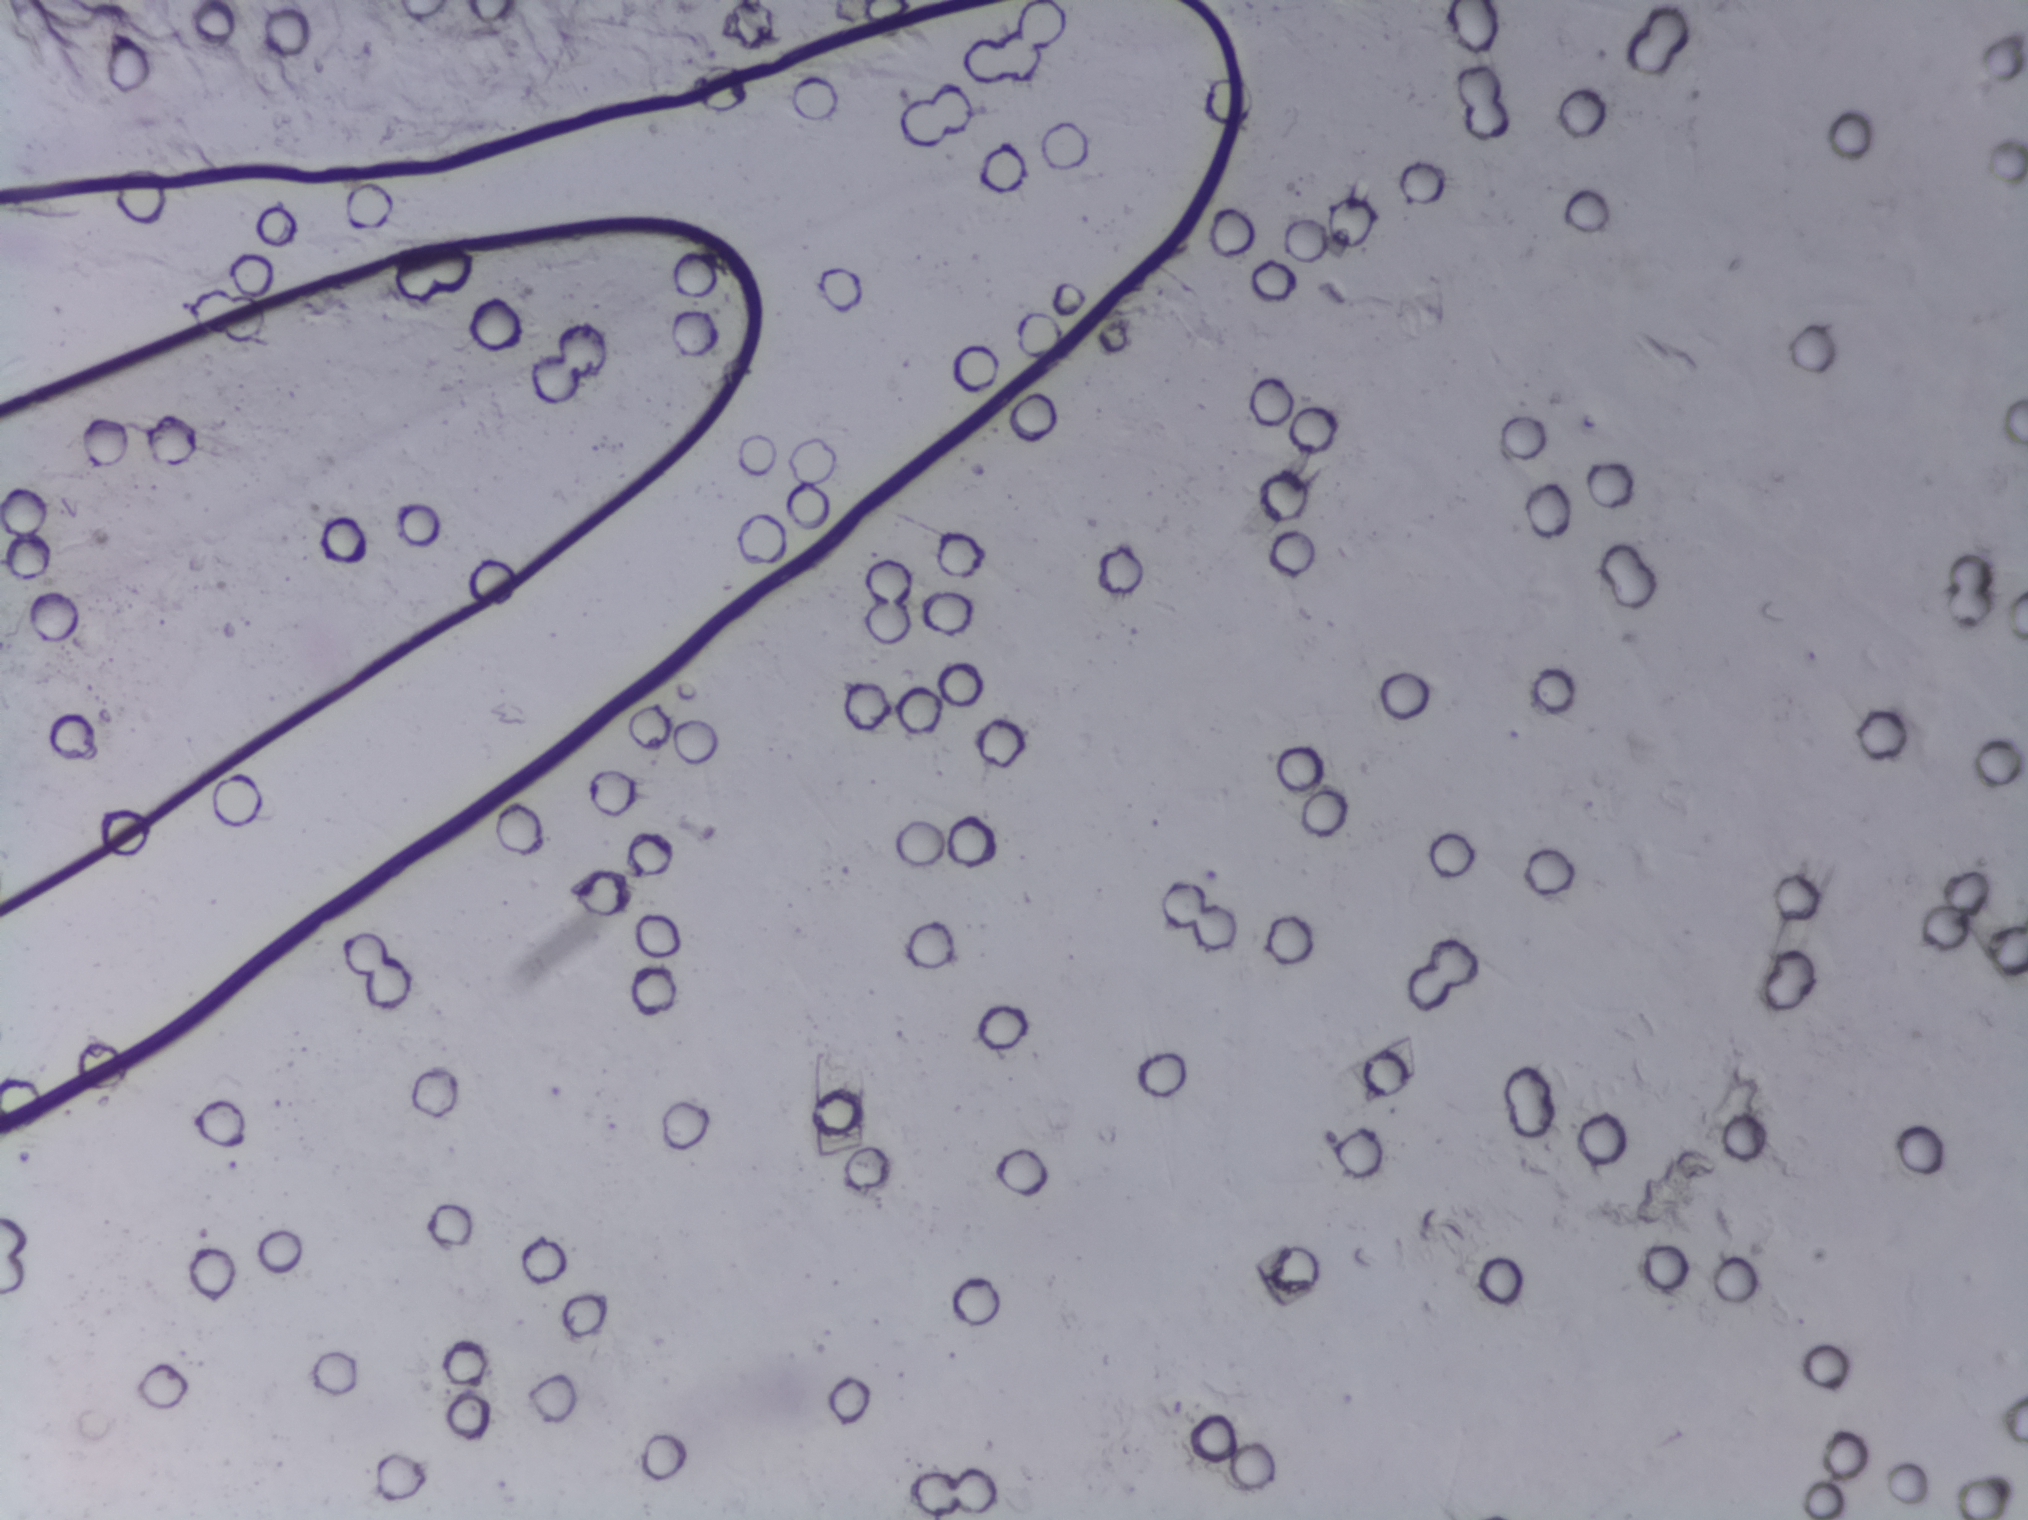
Photograph from an automated digital microscope: urine filter membrane, 4× objective.
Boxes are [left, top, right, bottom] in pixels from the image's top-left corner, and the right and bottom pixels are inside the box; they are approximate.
No area of this image was outlined as a Schistosoma egg.